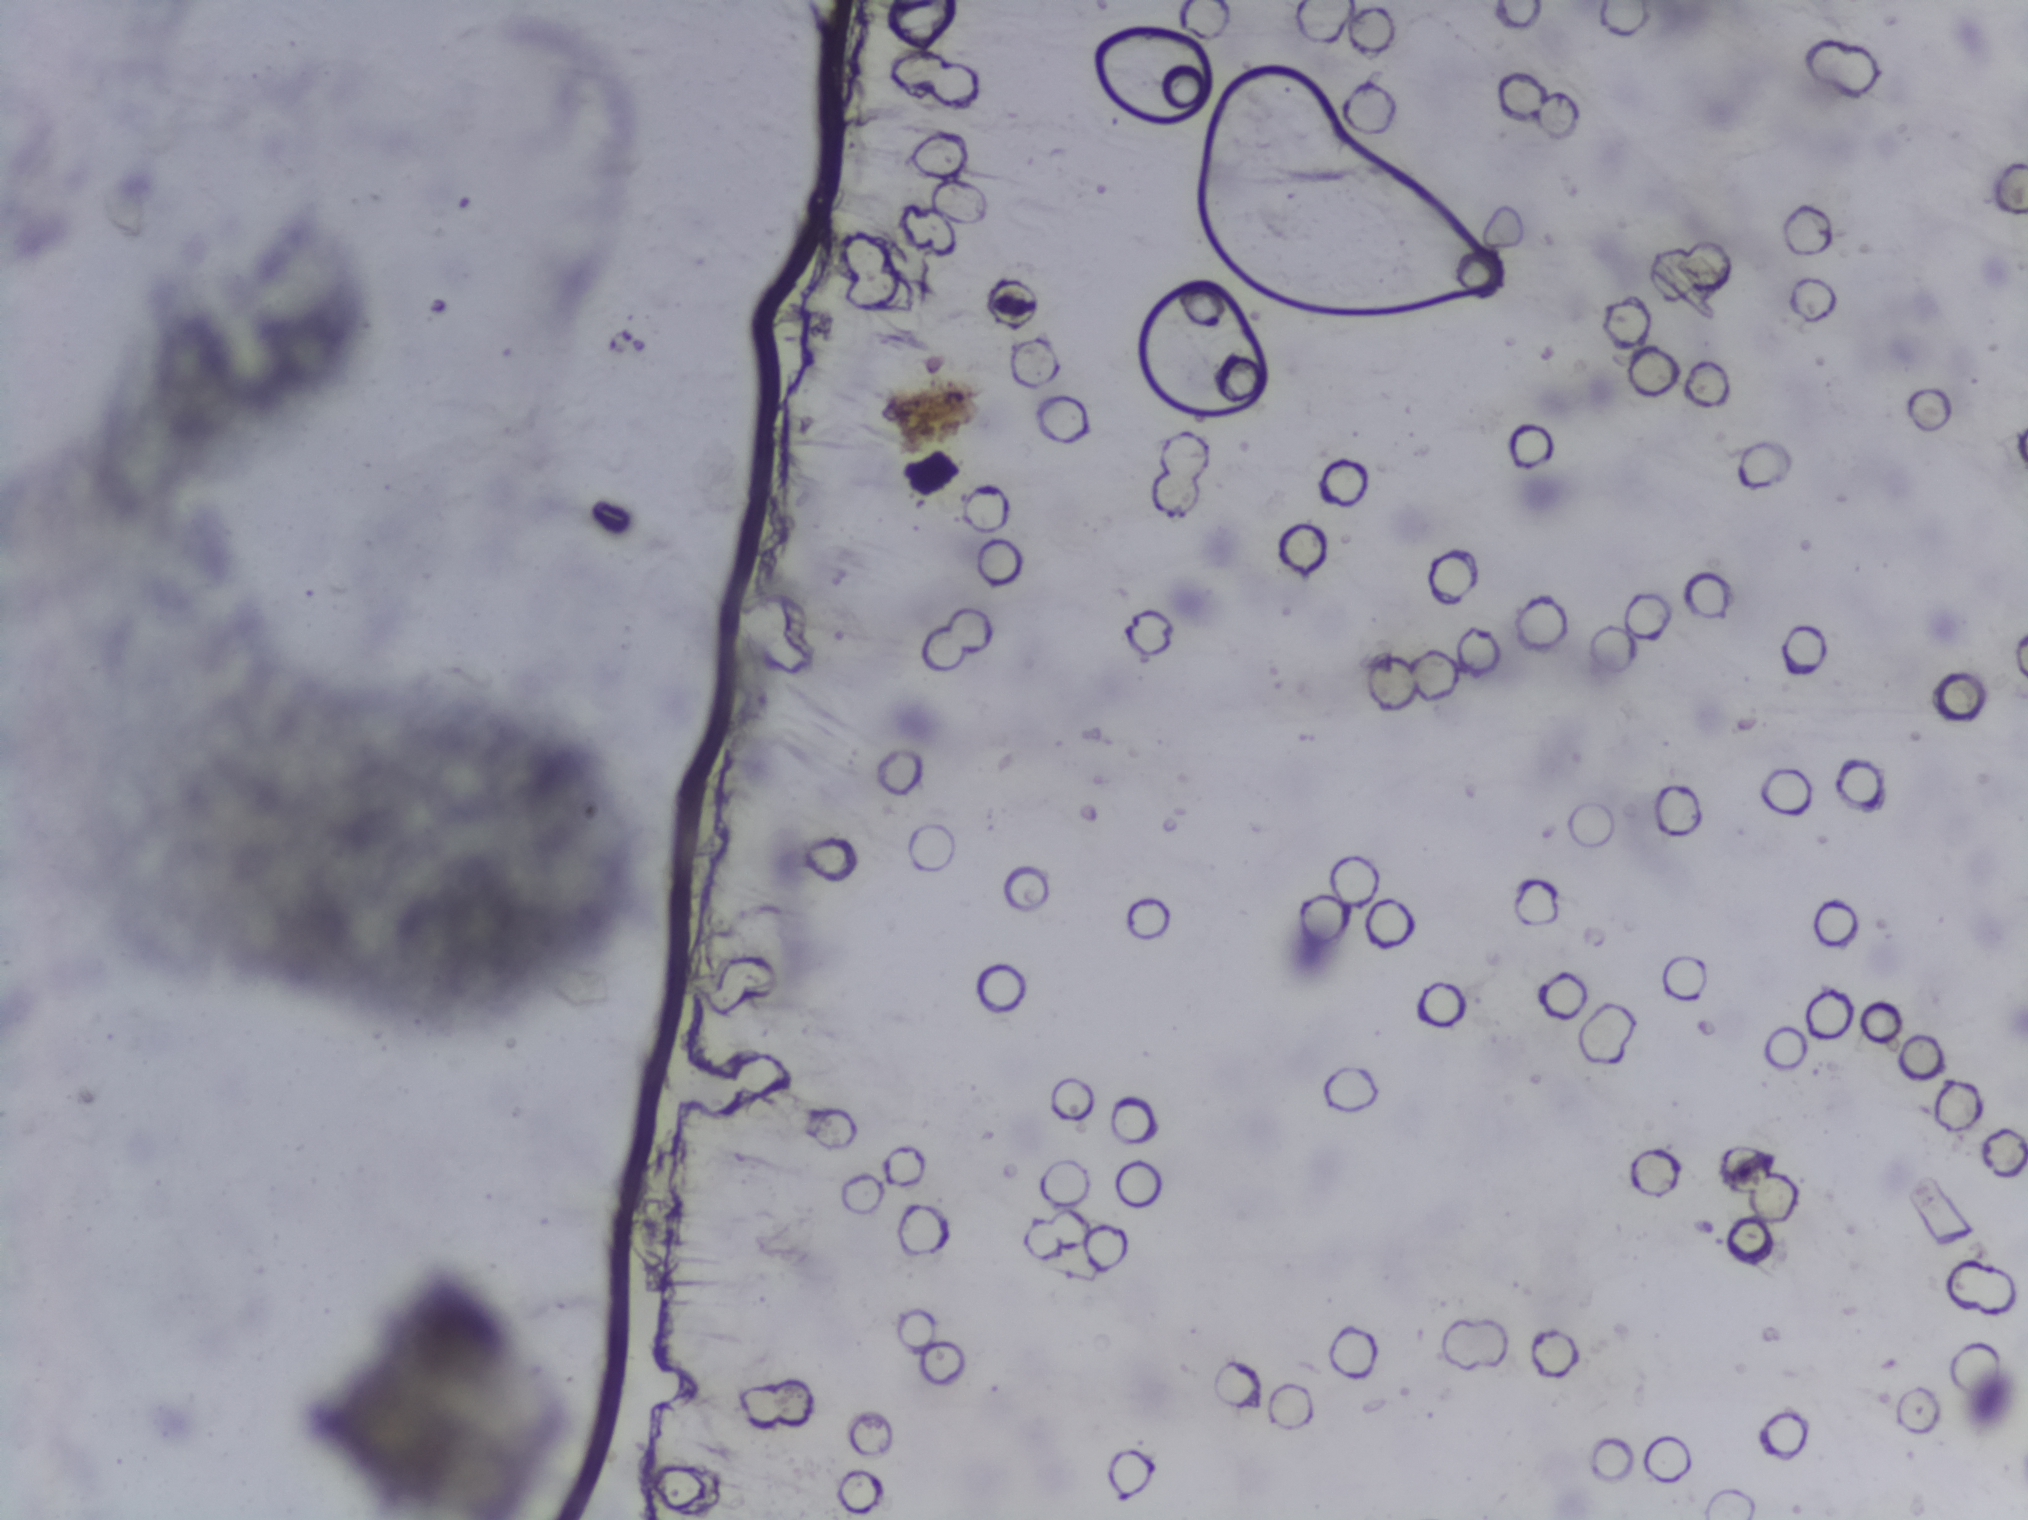
Urine filtration membrane under a 4× objective, photographed by an automated digital microscope.
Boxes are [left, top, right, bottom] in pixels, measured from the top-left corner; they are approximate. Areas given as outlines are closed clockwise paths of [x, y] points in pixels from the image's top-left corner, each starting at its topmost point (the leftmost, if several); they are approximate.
No Schistosoma egg is outlined in this image's expert annotation.